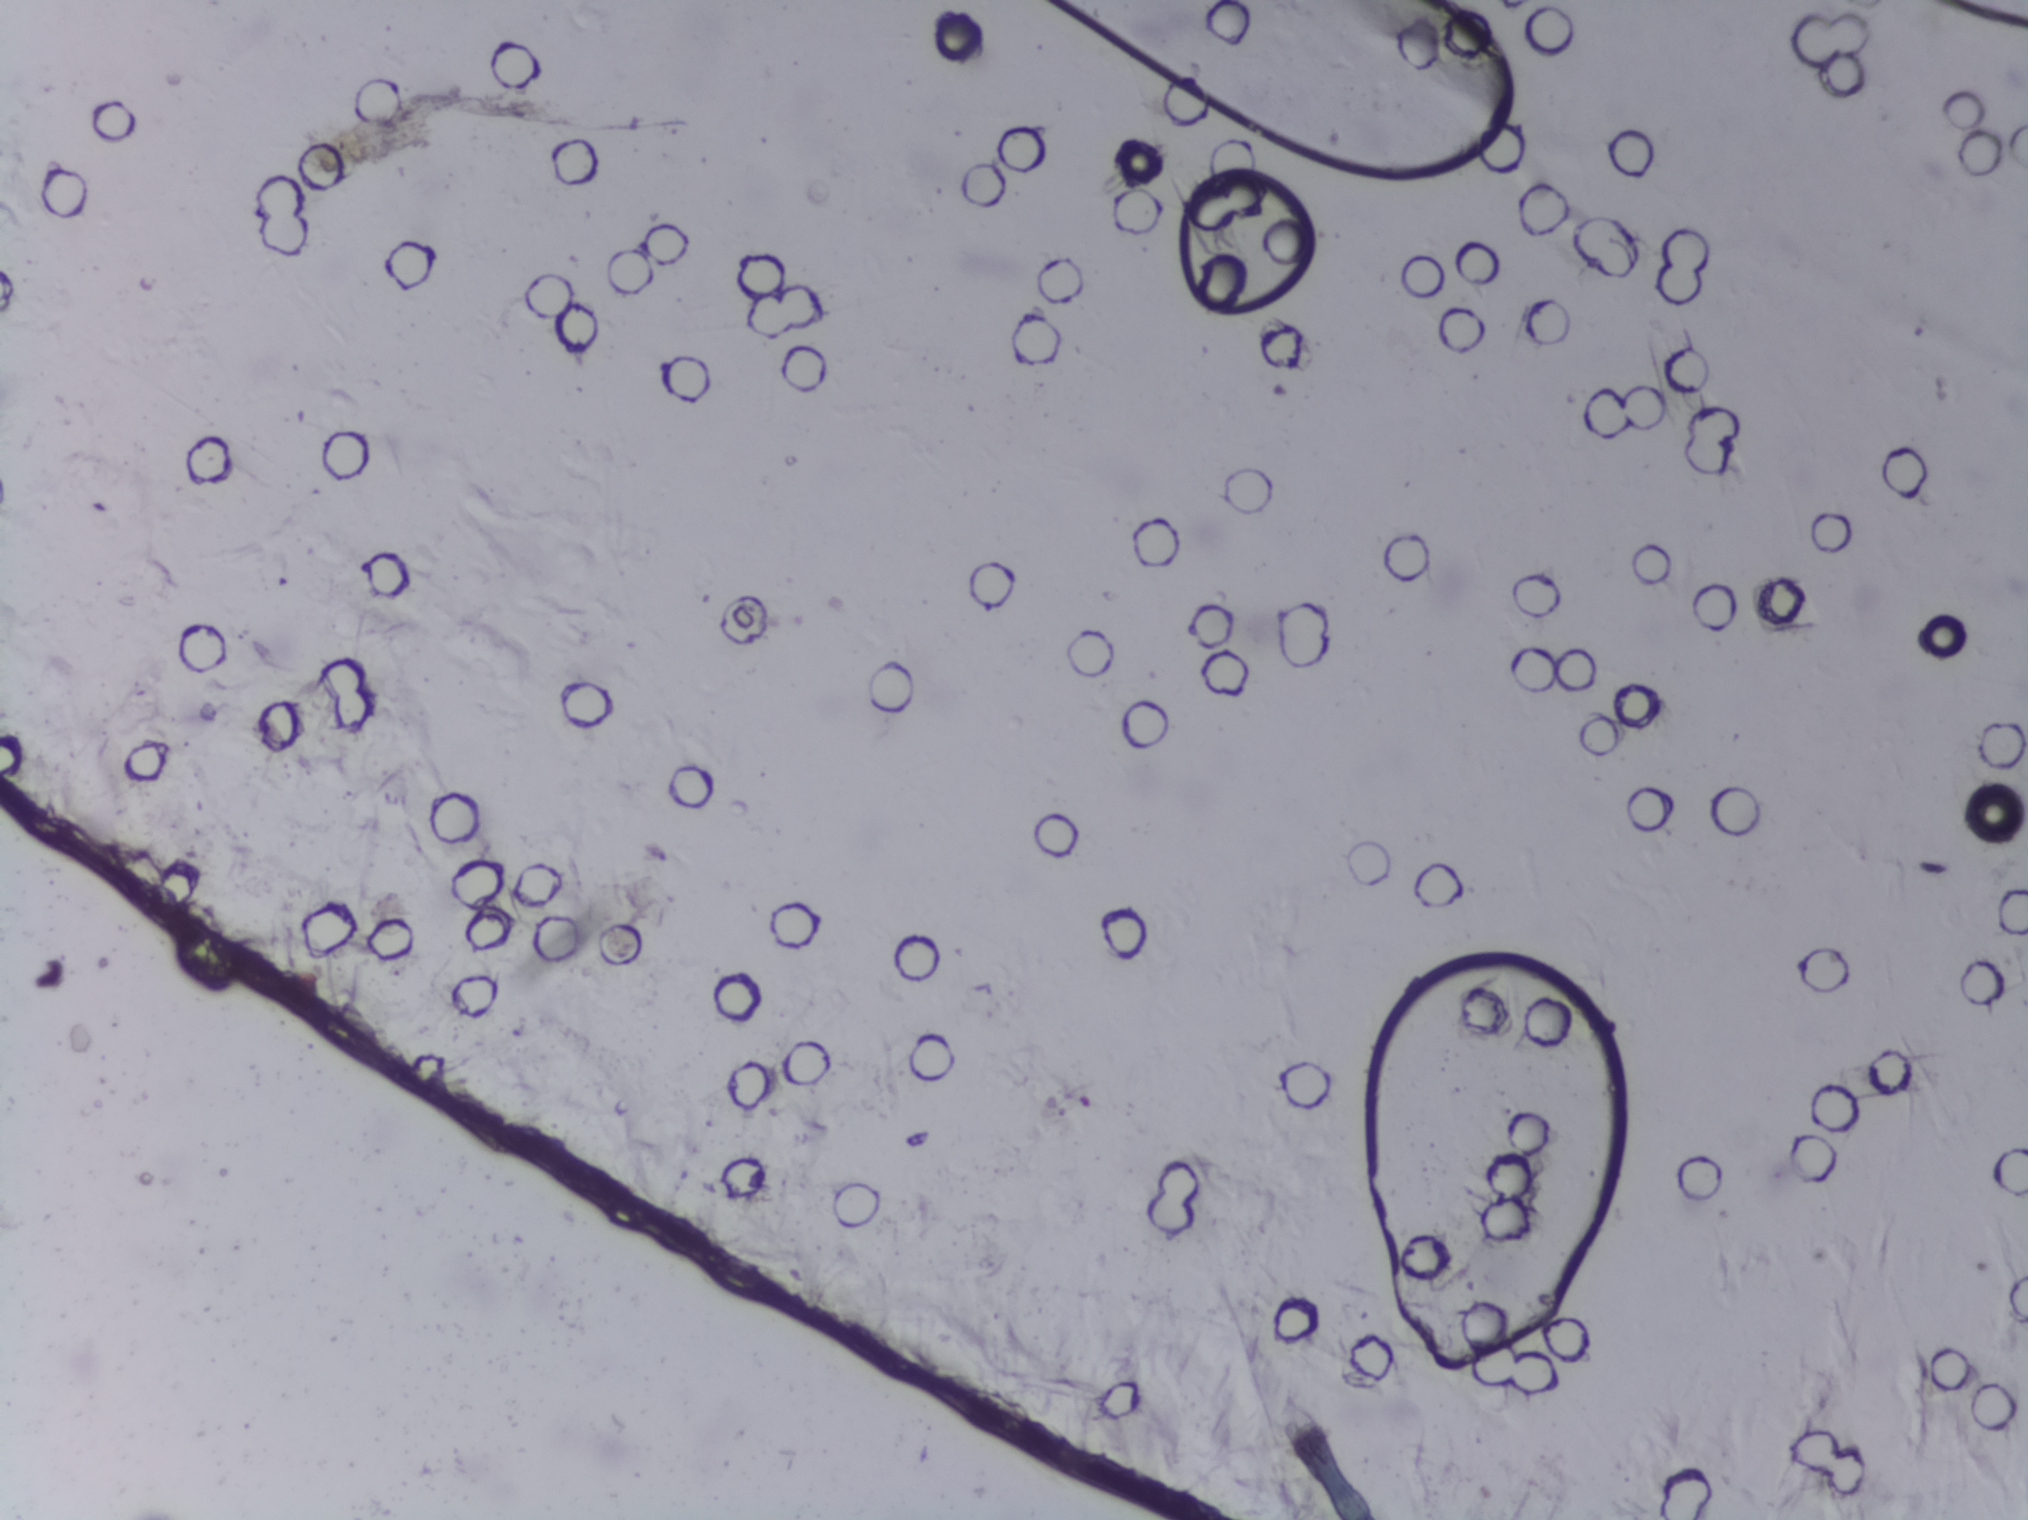
Microscope photograph (4× objective) of a membrane that a urine sample was filtered through. The image covers about 1.5 × 1.1 mm of the membrane.
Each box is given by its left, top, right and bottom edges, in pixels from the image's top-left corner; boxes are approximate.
No Schistosoma egg is outlined in this image's expert annotation.